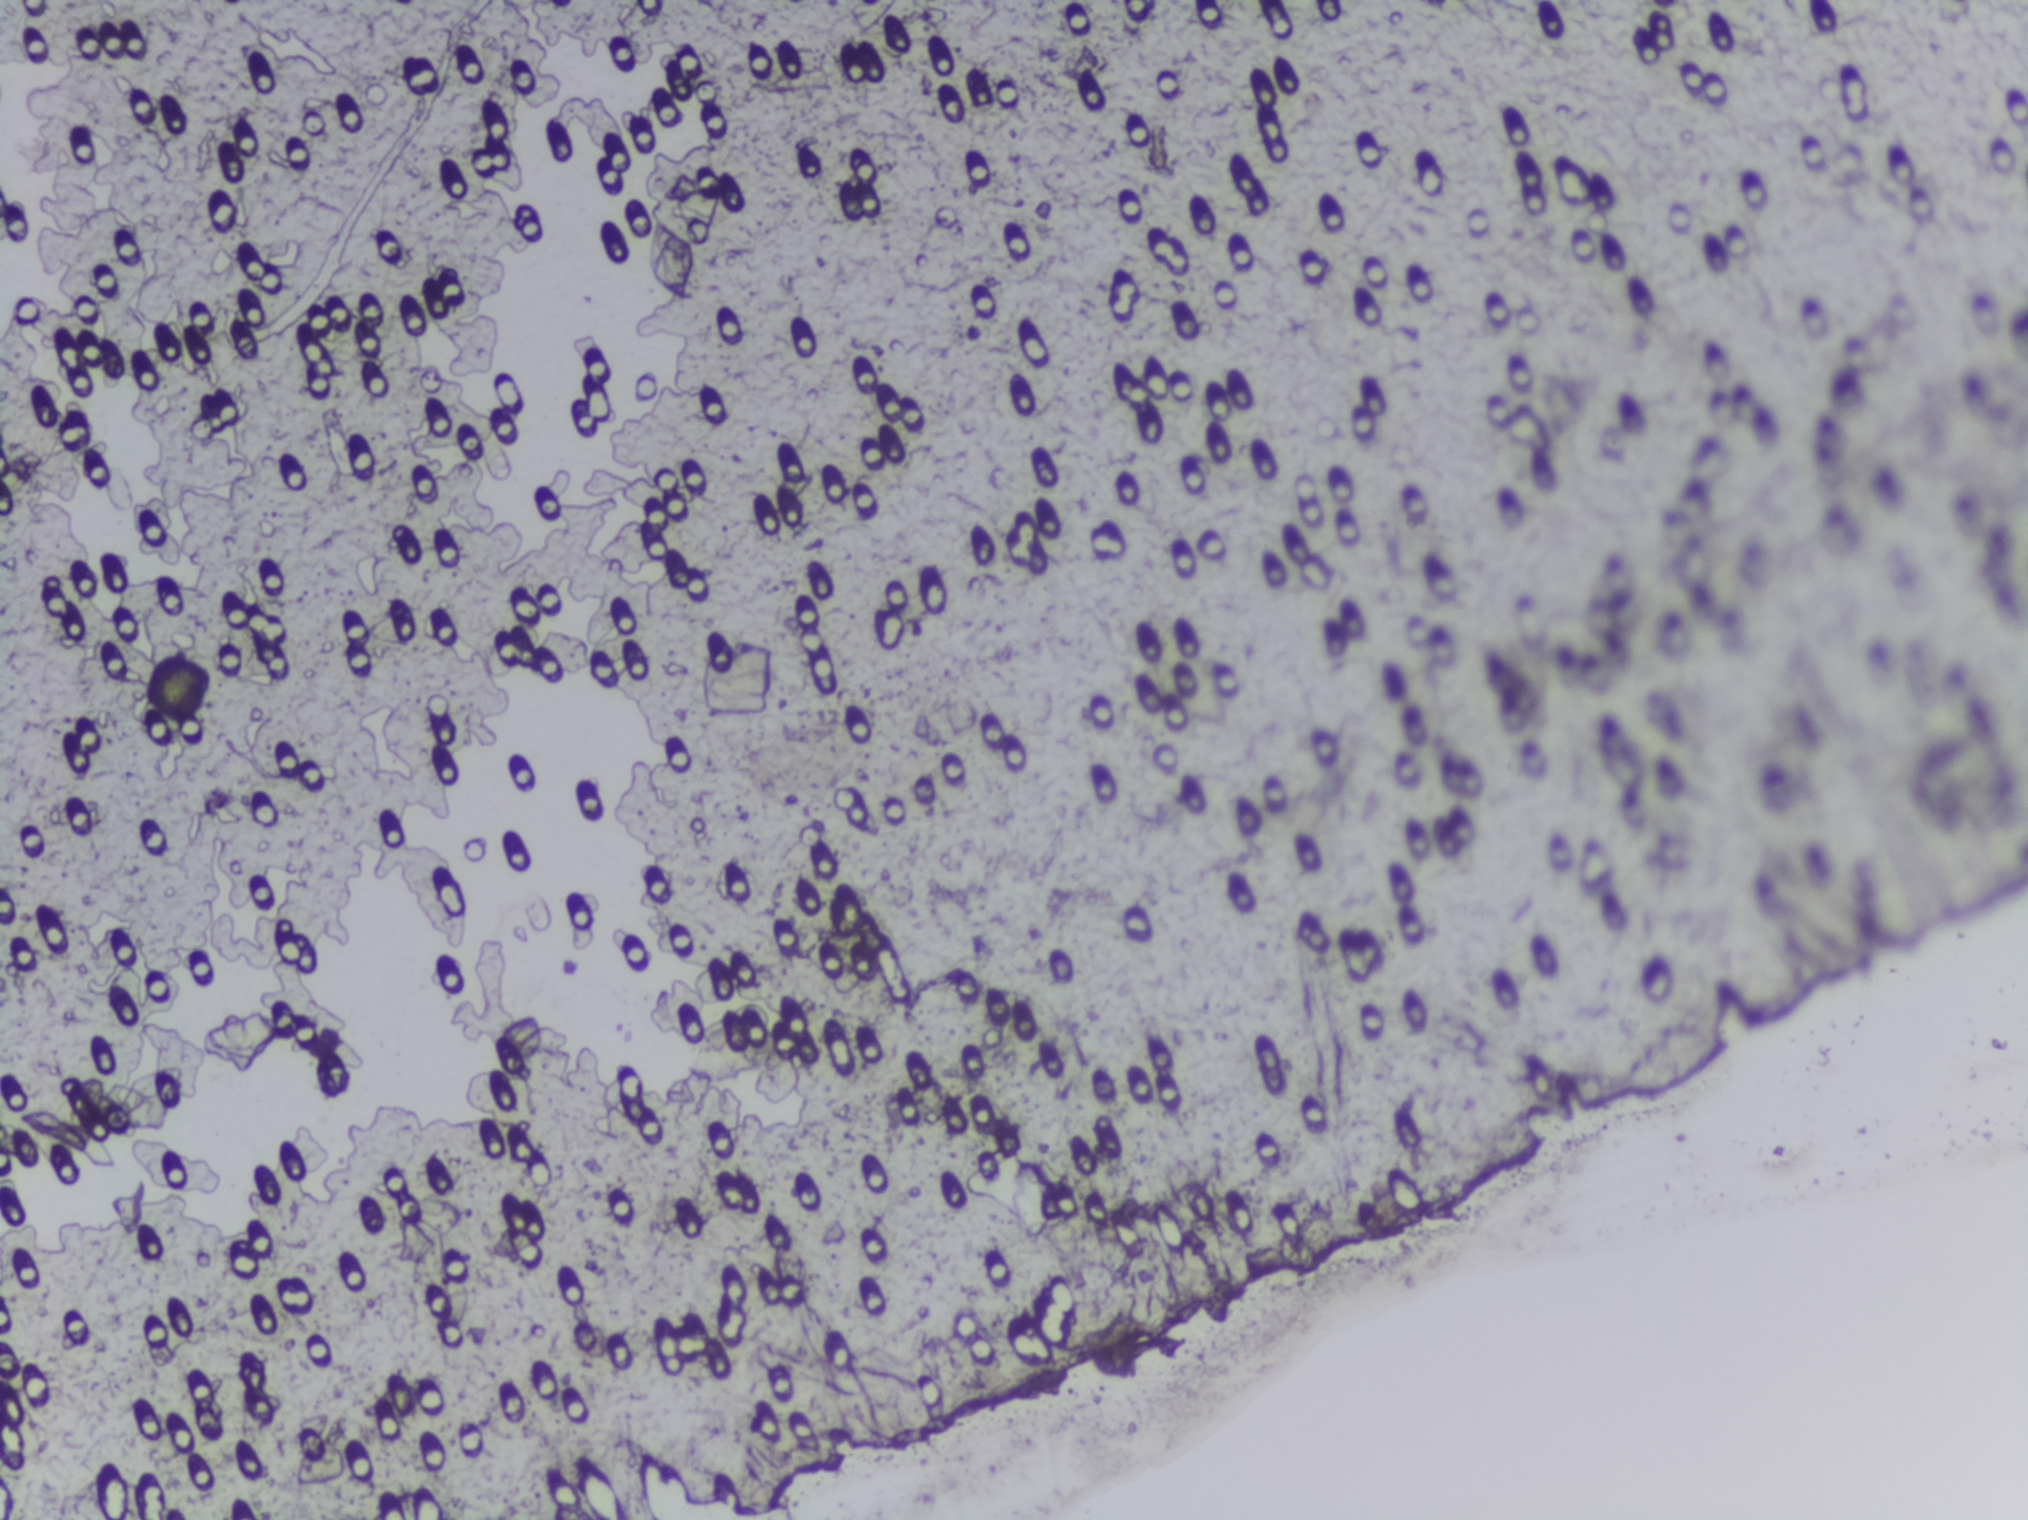
One field of view of a urine filter membrane, 4× objective, 2028 × 1520 pixels.
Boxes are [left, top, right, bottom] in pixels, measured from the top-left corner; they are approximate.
Schistosoma eggs: none outlined.